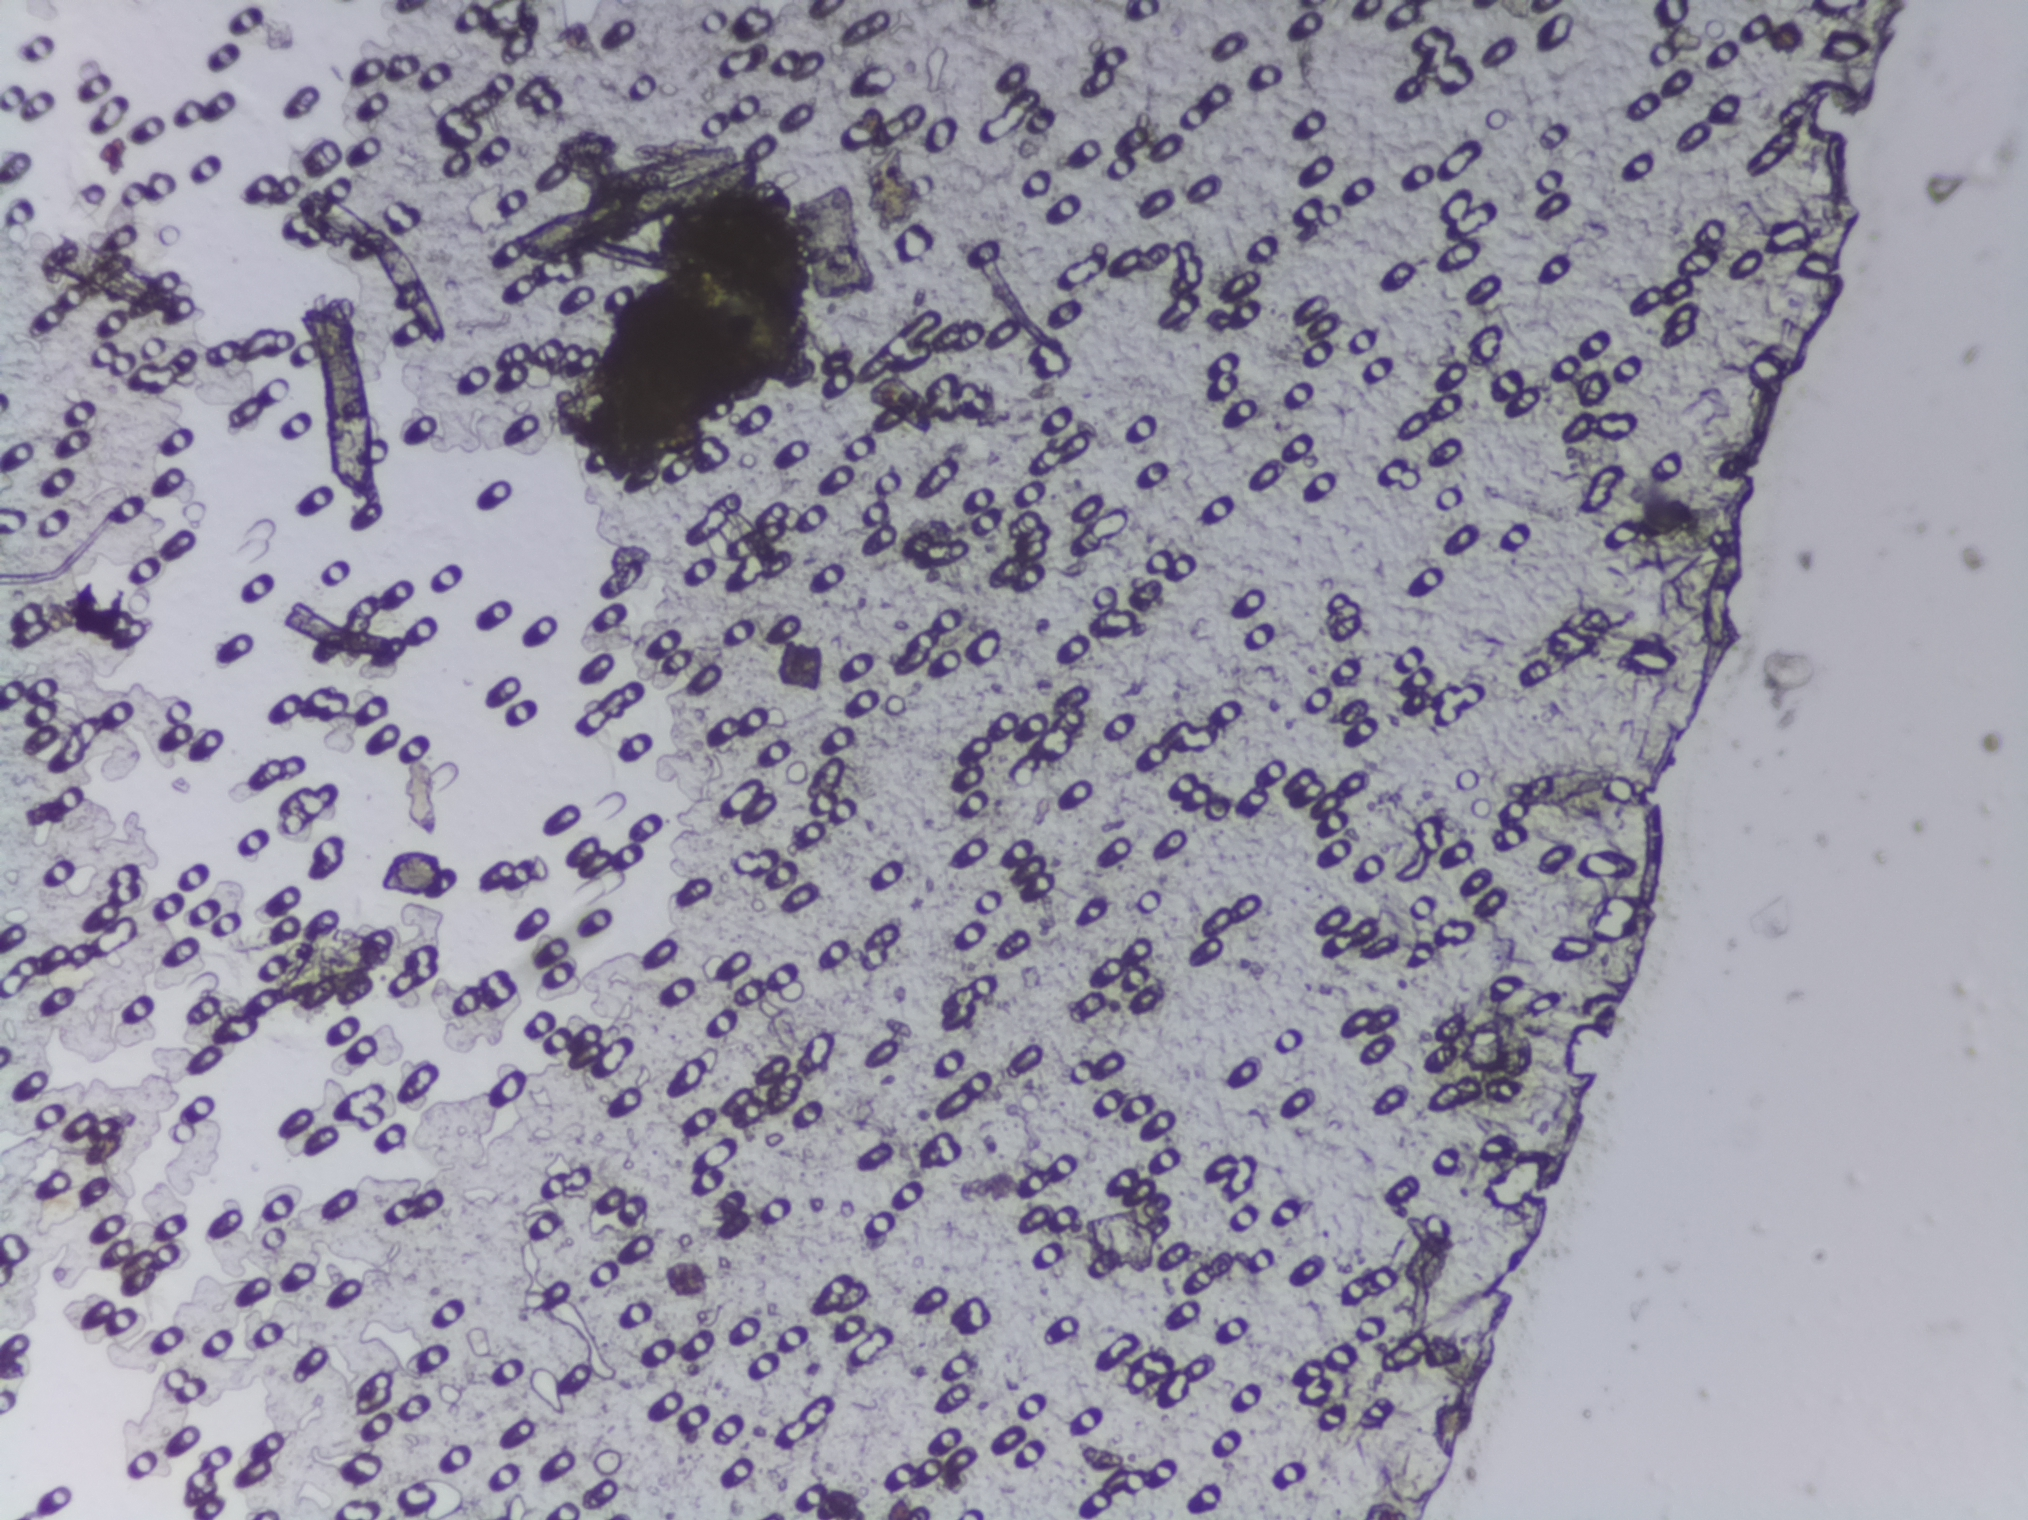
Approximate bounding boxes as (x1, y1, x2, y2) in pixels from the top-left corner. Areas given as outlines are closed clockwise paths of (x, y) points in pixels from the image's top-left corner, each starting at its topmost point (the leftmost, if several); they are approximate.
No Schistosoma egg is outlined in this image's expert annotation.
Microscope photograph (4× objective) of a membrane that a urine sample was filtered through. The field of view is about 1.5 mm × 1.1 mm.